Urine filter membrane photographed through a 4× microscope objective.
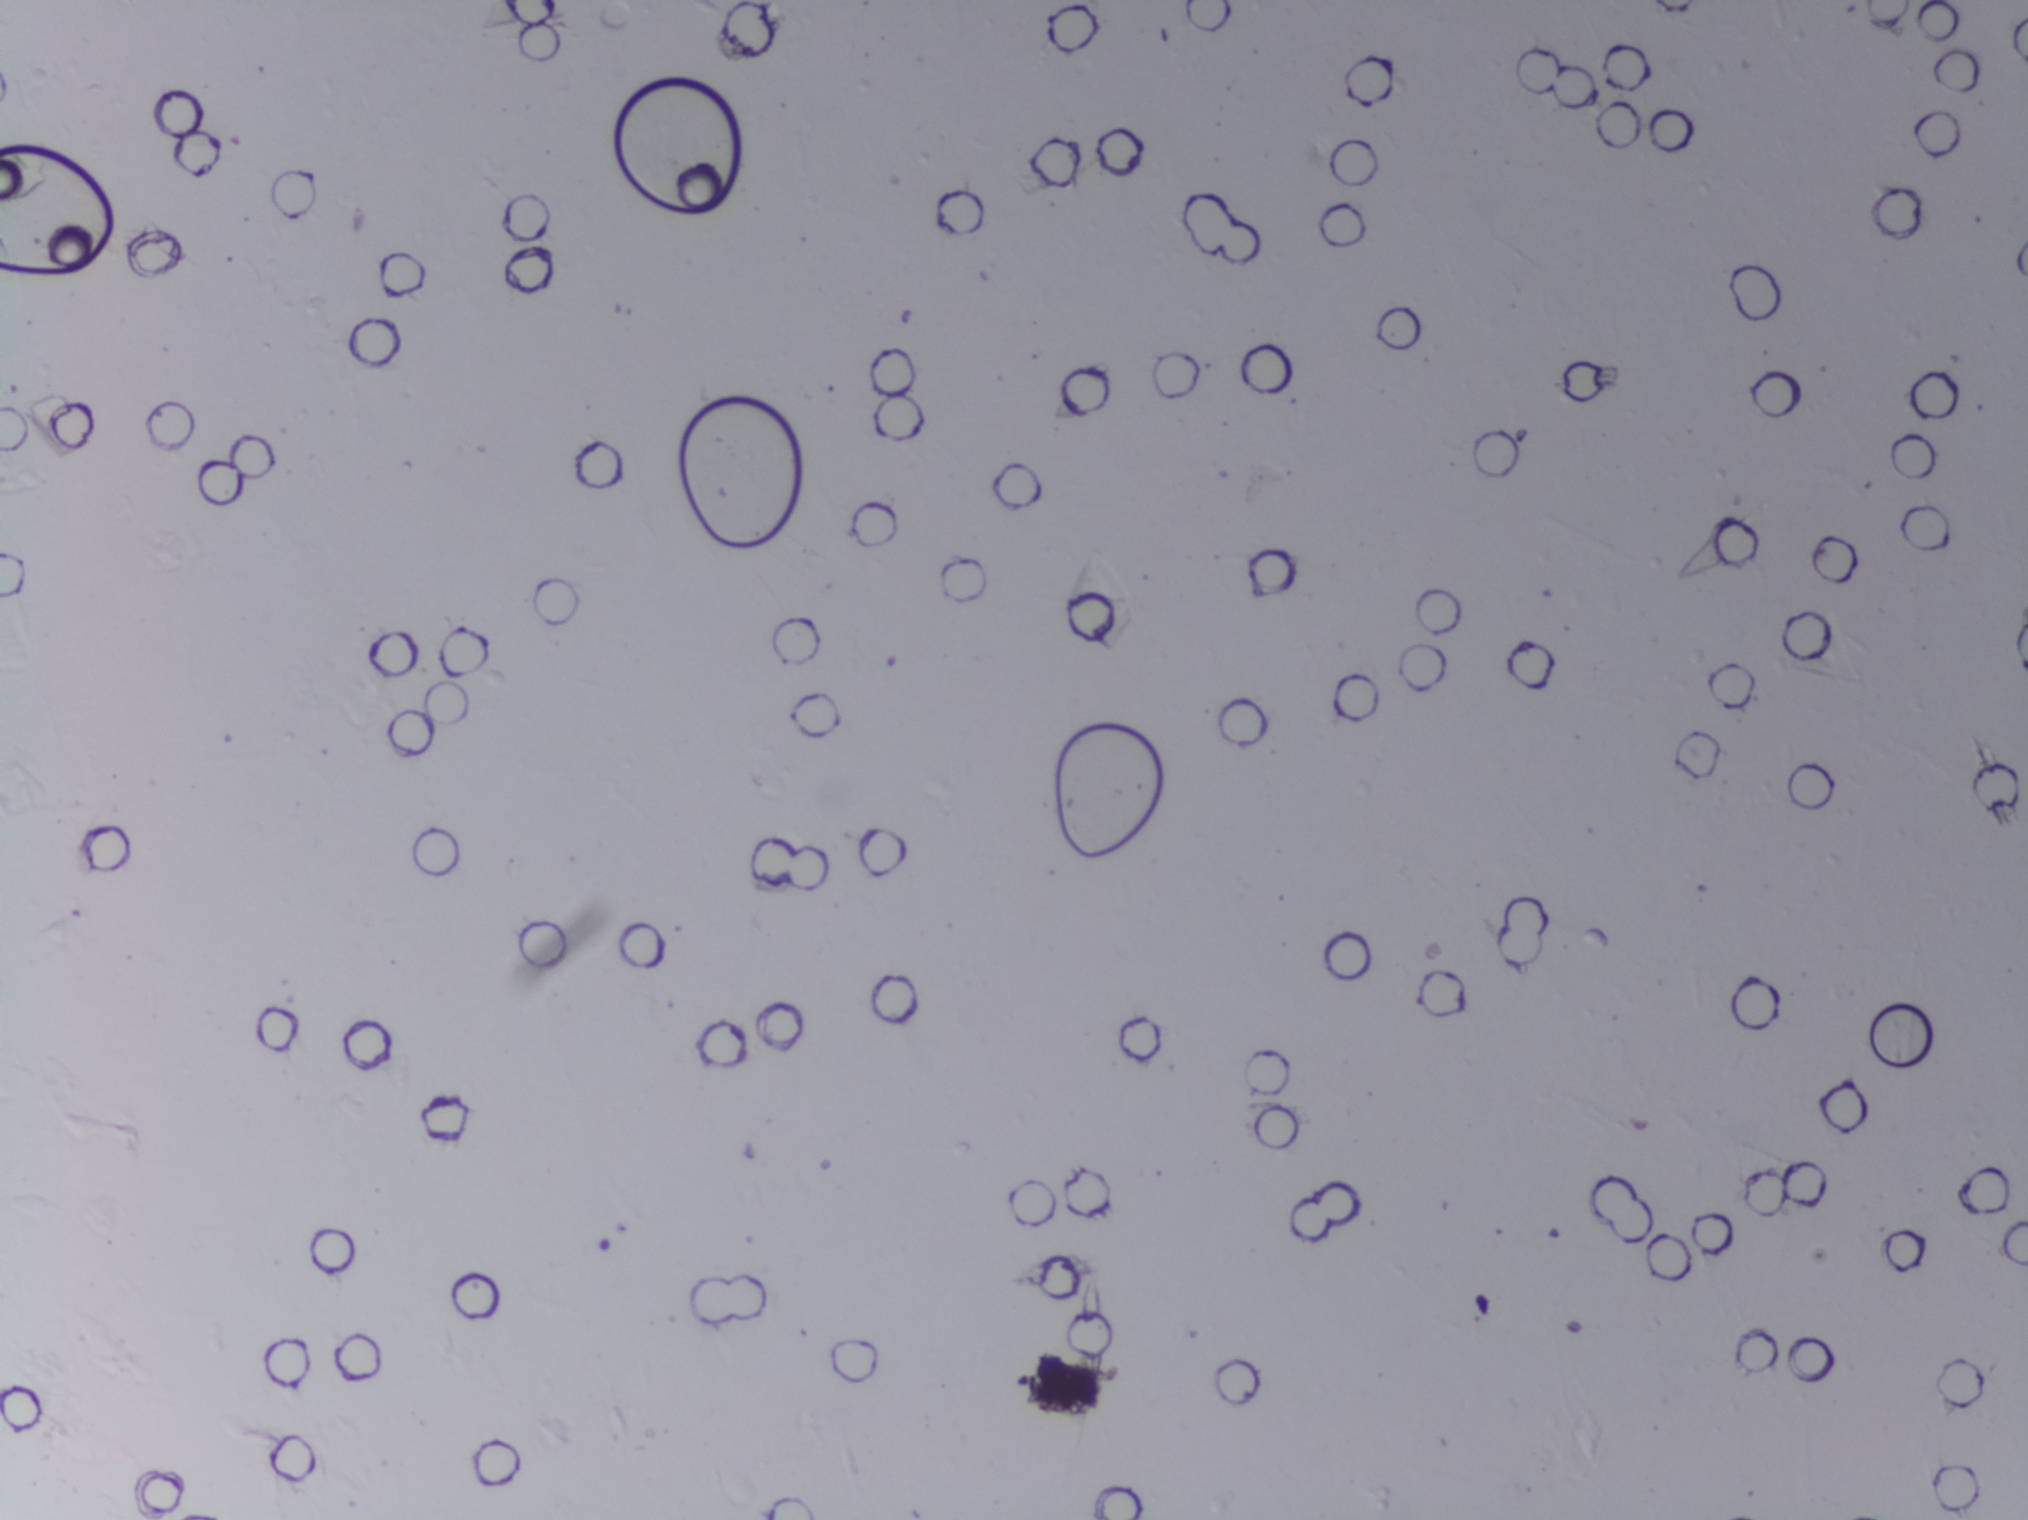
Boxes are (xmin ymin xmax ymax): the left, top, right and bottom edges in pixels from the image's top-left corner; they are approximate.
The expert annotation outlines no Schistosoma egg in this image.